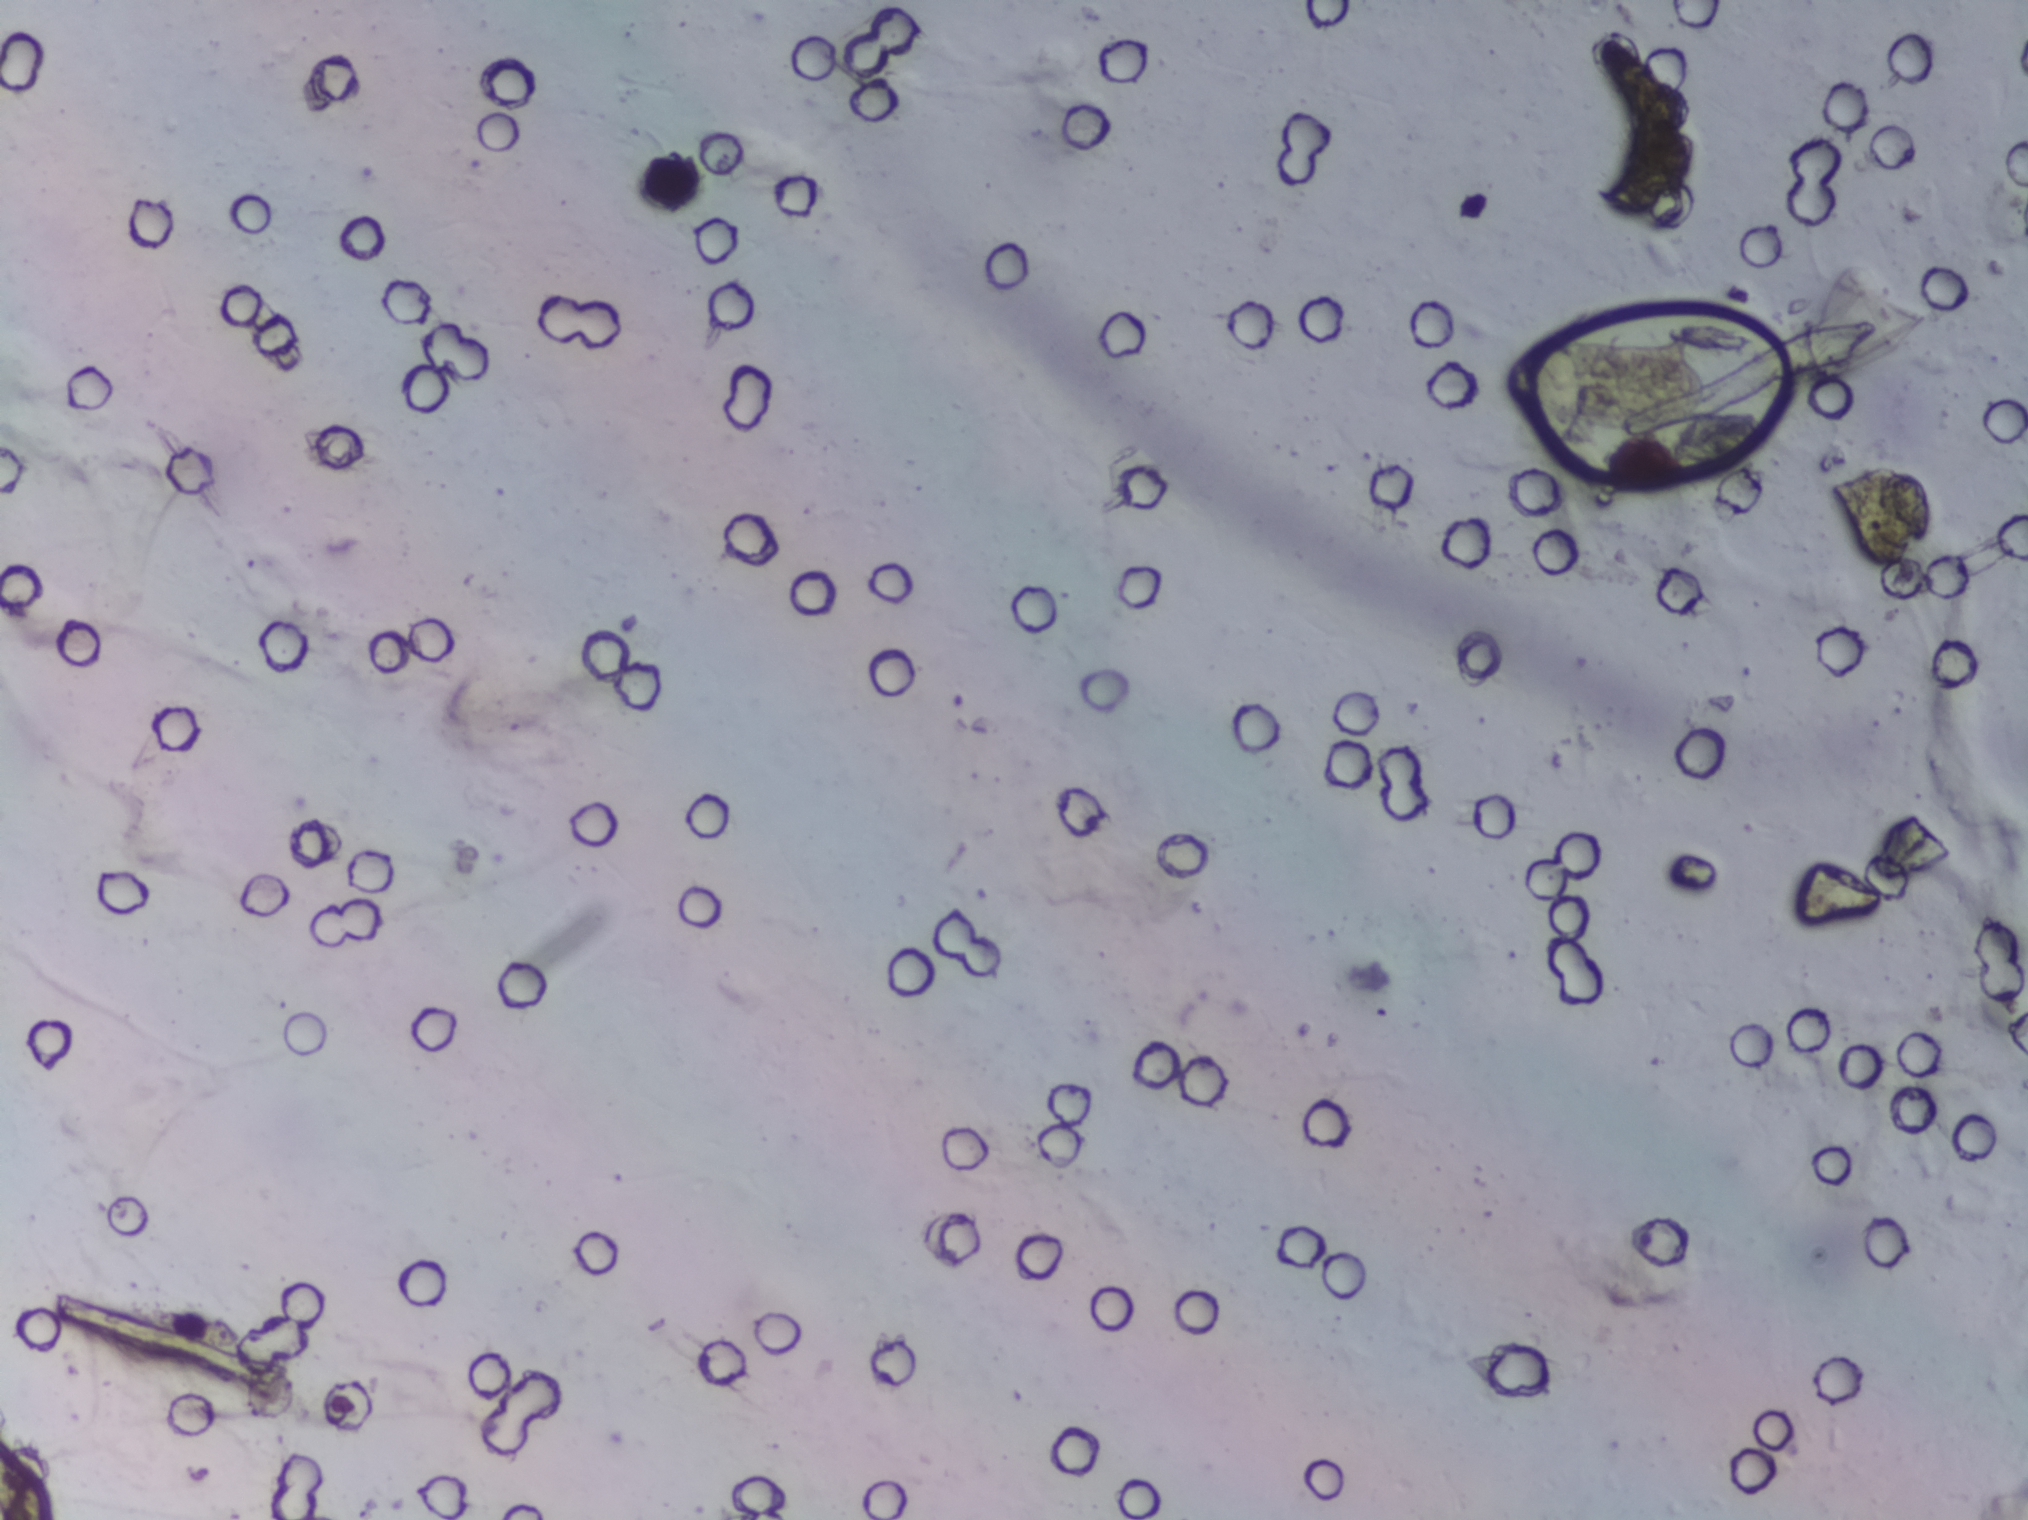
Photomicrograph of a urine filtration membrane, 4× objective.
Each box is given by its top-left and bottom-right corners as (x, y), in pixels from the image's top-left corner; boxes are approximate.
Areas outlined as Schistosoma eggs: top-left (1500, 333), bottom-right (1712, 436). About 0.6% of the image's pixels are marked (the marked pixels themselves, not the box around them). Eggs that touch can end up inside the same outlined area.